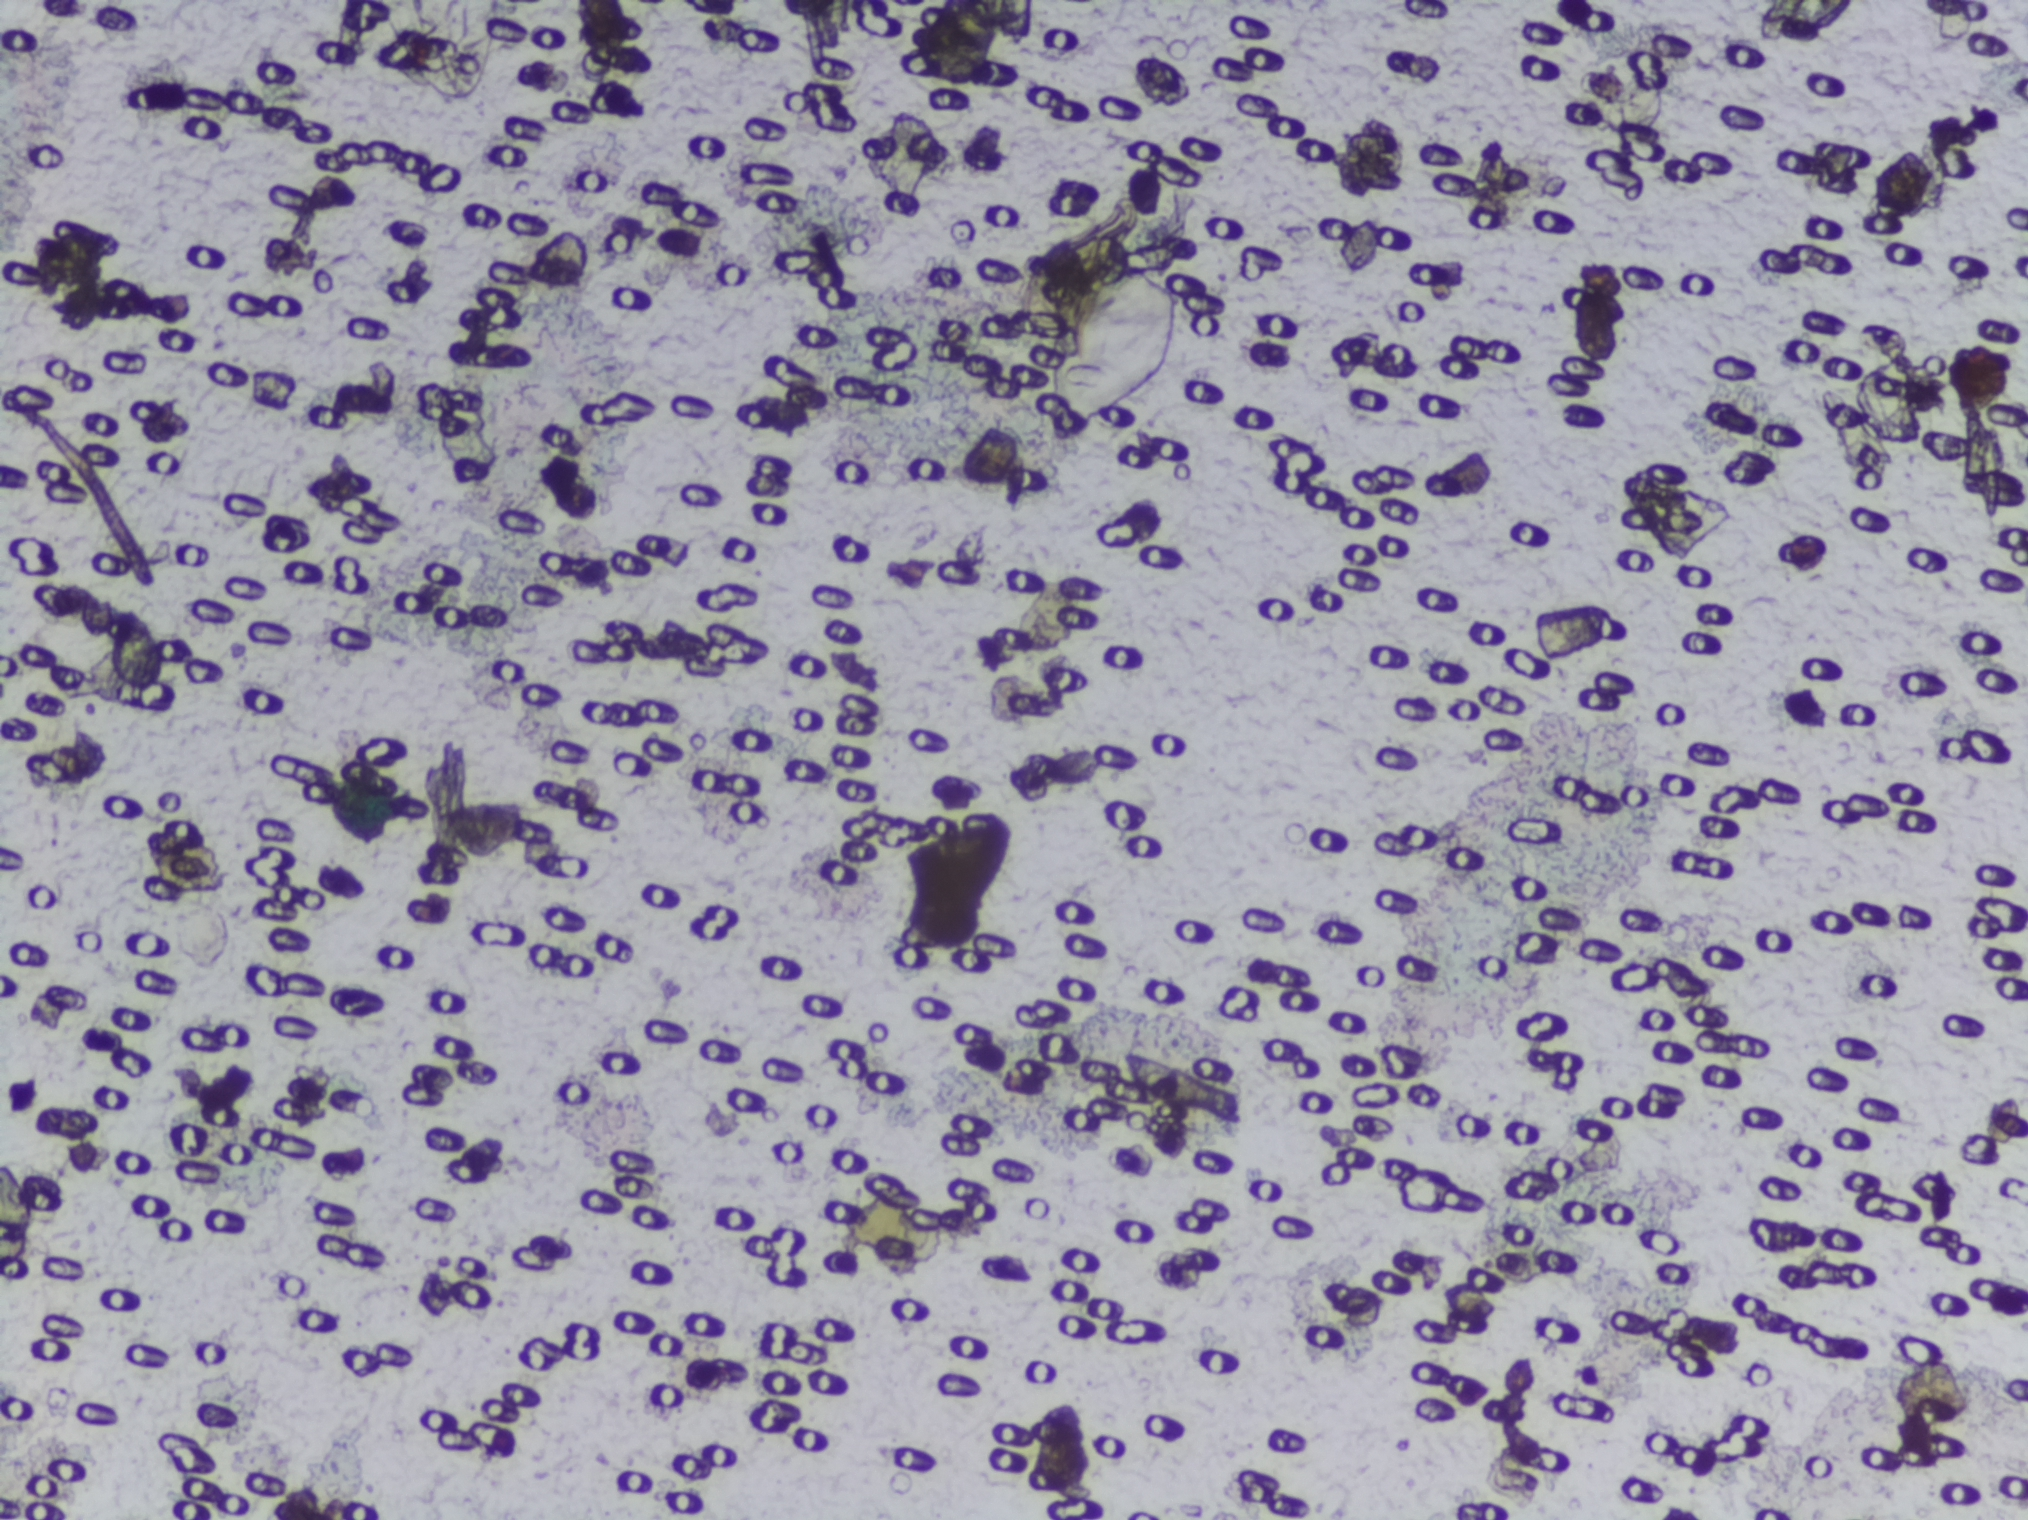
Urine filtration membrane under a 4× objective, photographed by an automated digital microscope. The field of view is about 1.5 mm × 1.1 mm.
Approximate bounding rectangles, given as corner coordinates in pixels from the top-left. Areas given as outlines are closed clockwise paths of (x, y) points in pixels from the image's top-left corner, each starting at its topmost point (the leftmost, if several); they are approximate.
Schistosoma eggs: none outlined.